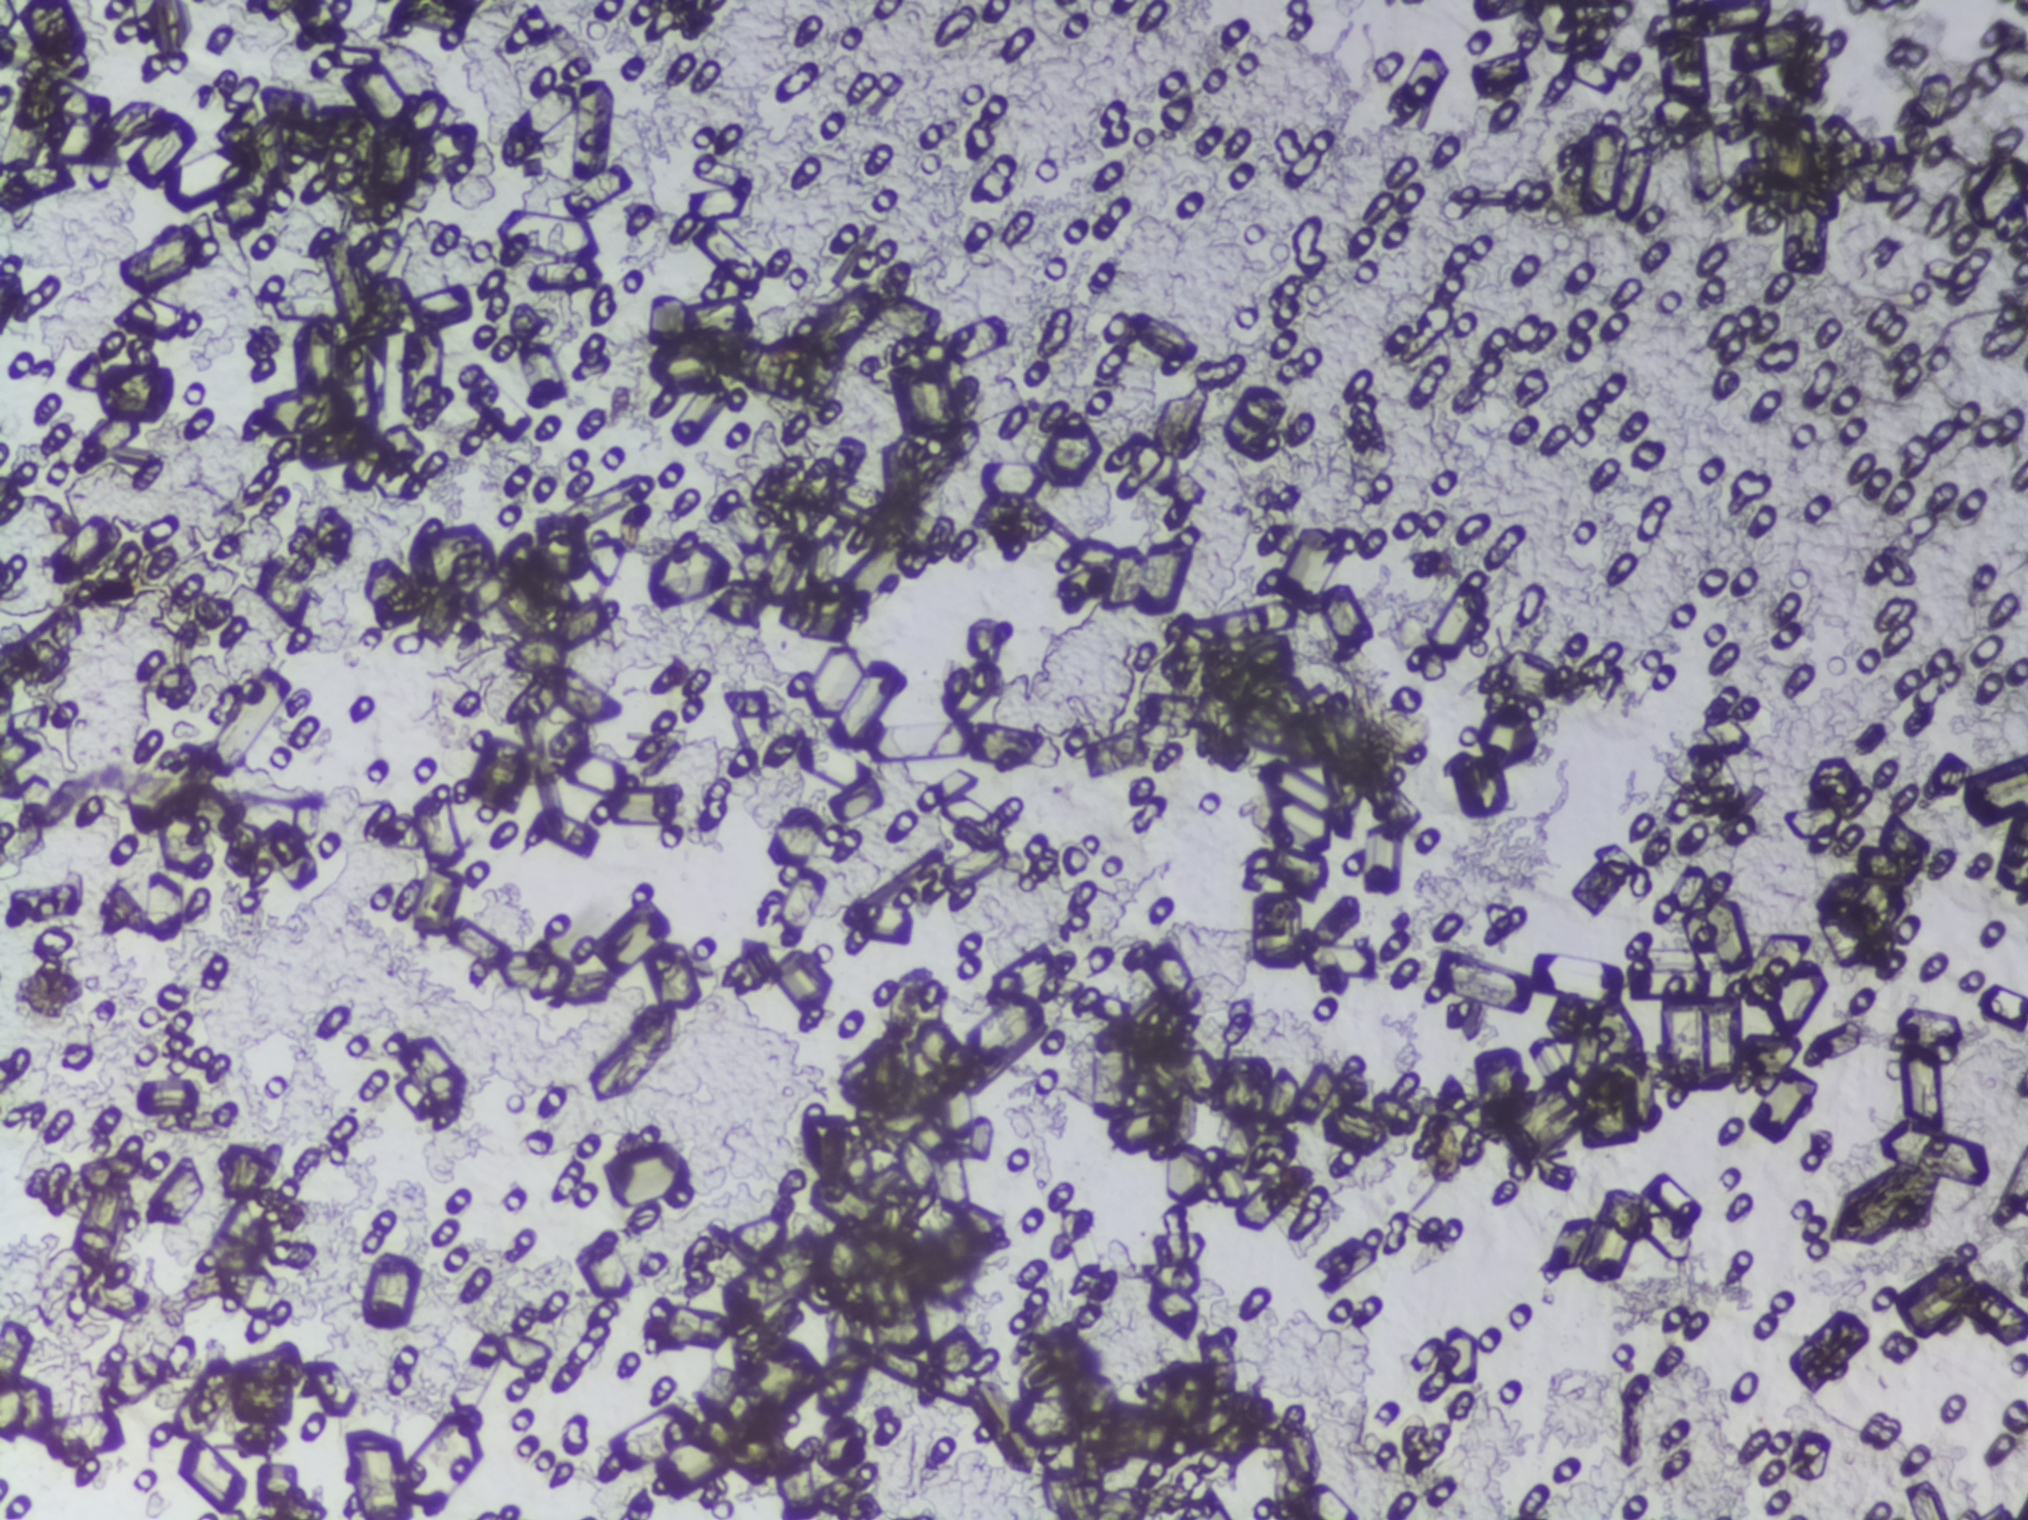
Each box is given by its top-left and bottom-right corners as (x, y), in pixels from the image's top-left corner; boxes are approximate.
No Schistosoma egg is outlined in this image's expert annotation.
One field of view of a urine filter membrane, 4× objective, 2028 × 1520 pixels. Field of view: about 1.5 mm wide and 1.1 mm high.